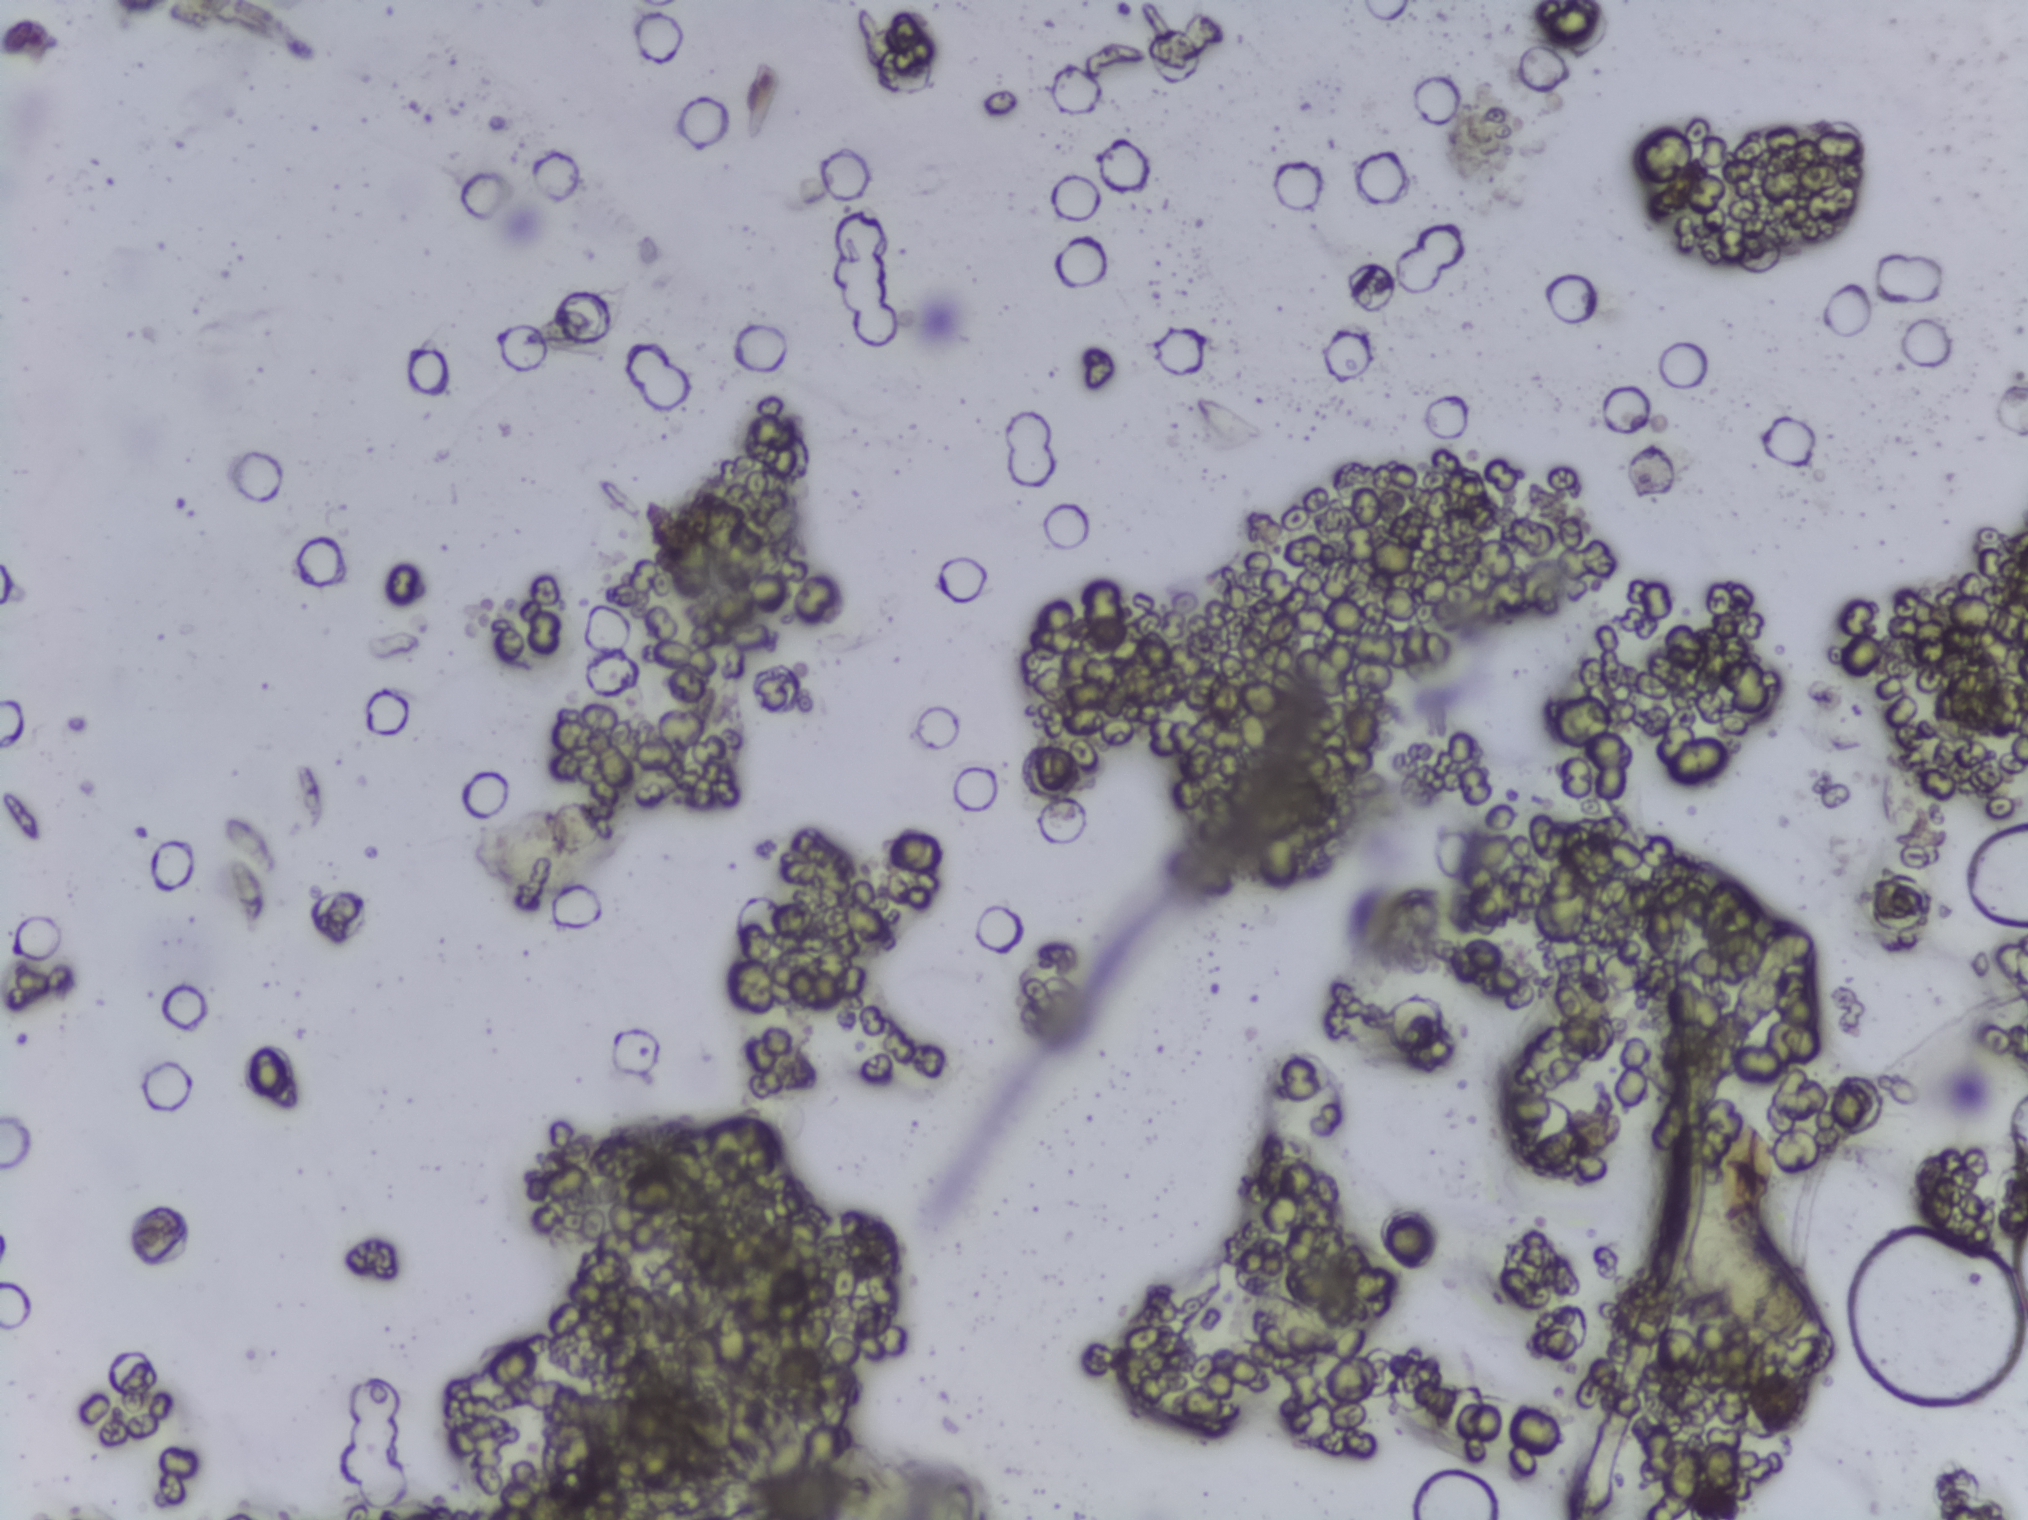
One field of view of a urine filter membrane, 4× objective, 2028 × 1520 pixels.
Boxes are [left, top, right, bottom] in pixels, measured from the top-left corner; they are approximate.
Areas outlined as Schistosoma eggs: [1669, 1194, 1829, 1368]. About 0.5% of the image's pixels are marked (the marked pixels themselves, not the box around them). Eggs that touch can end up inside the same outlined area.